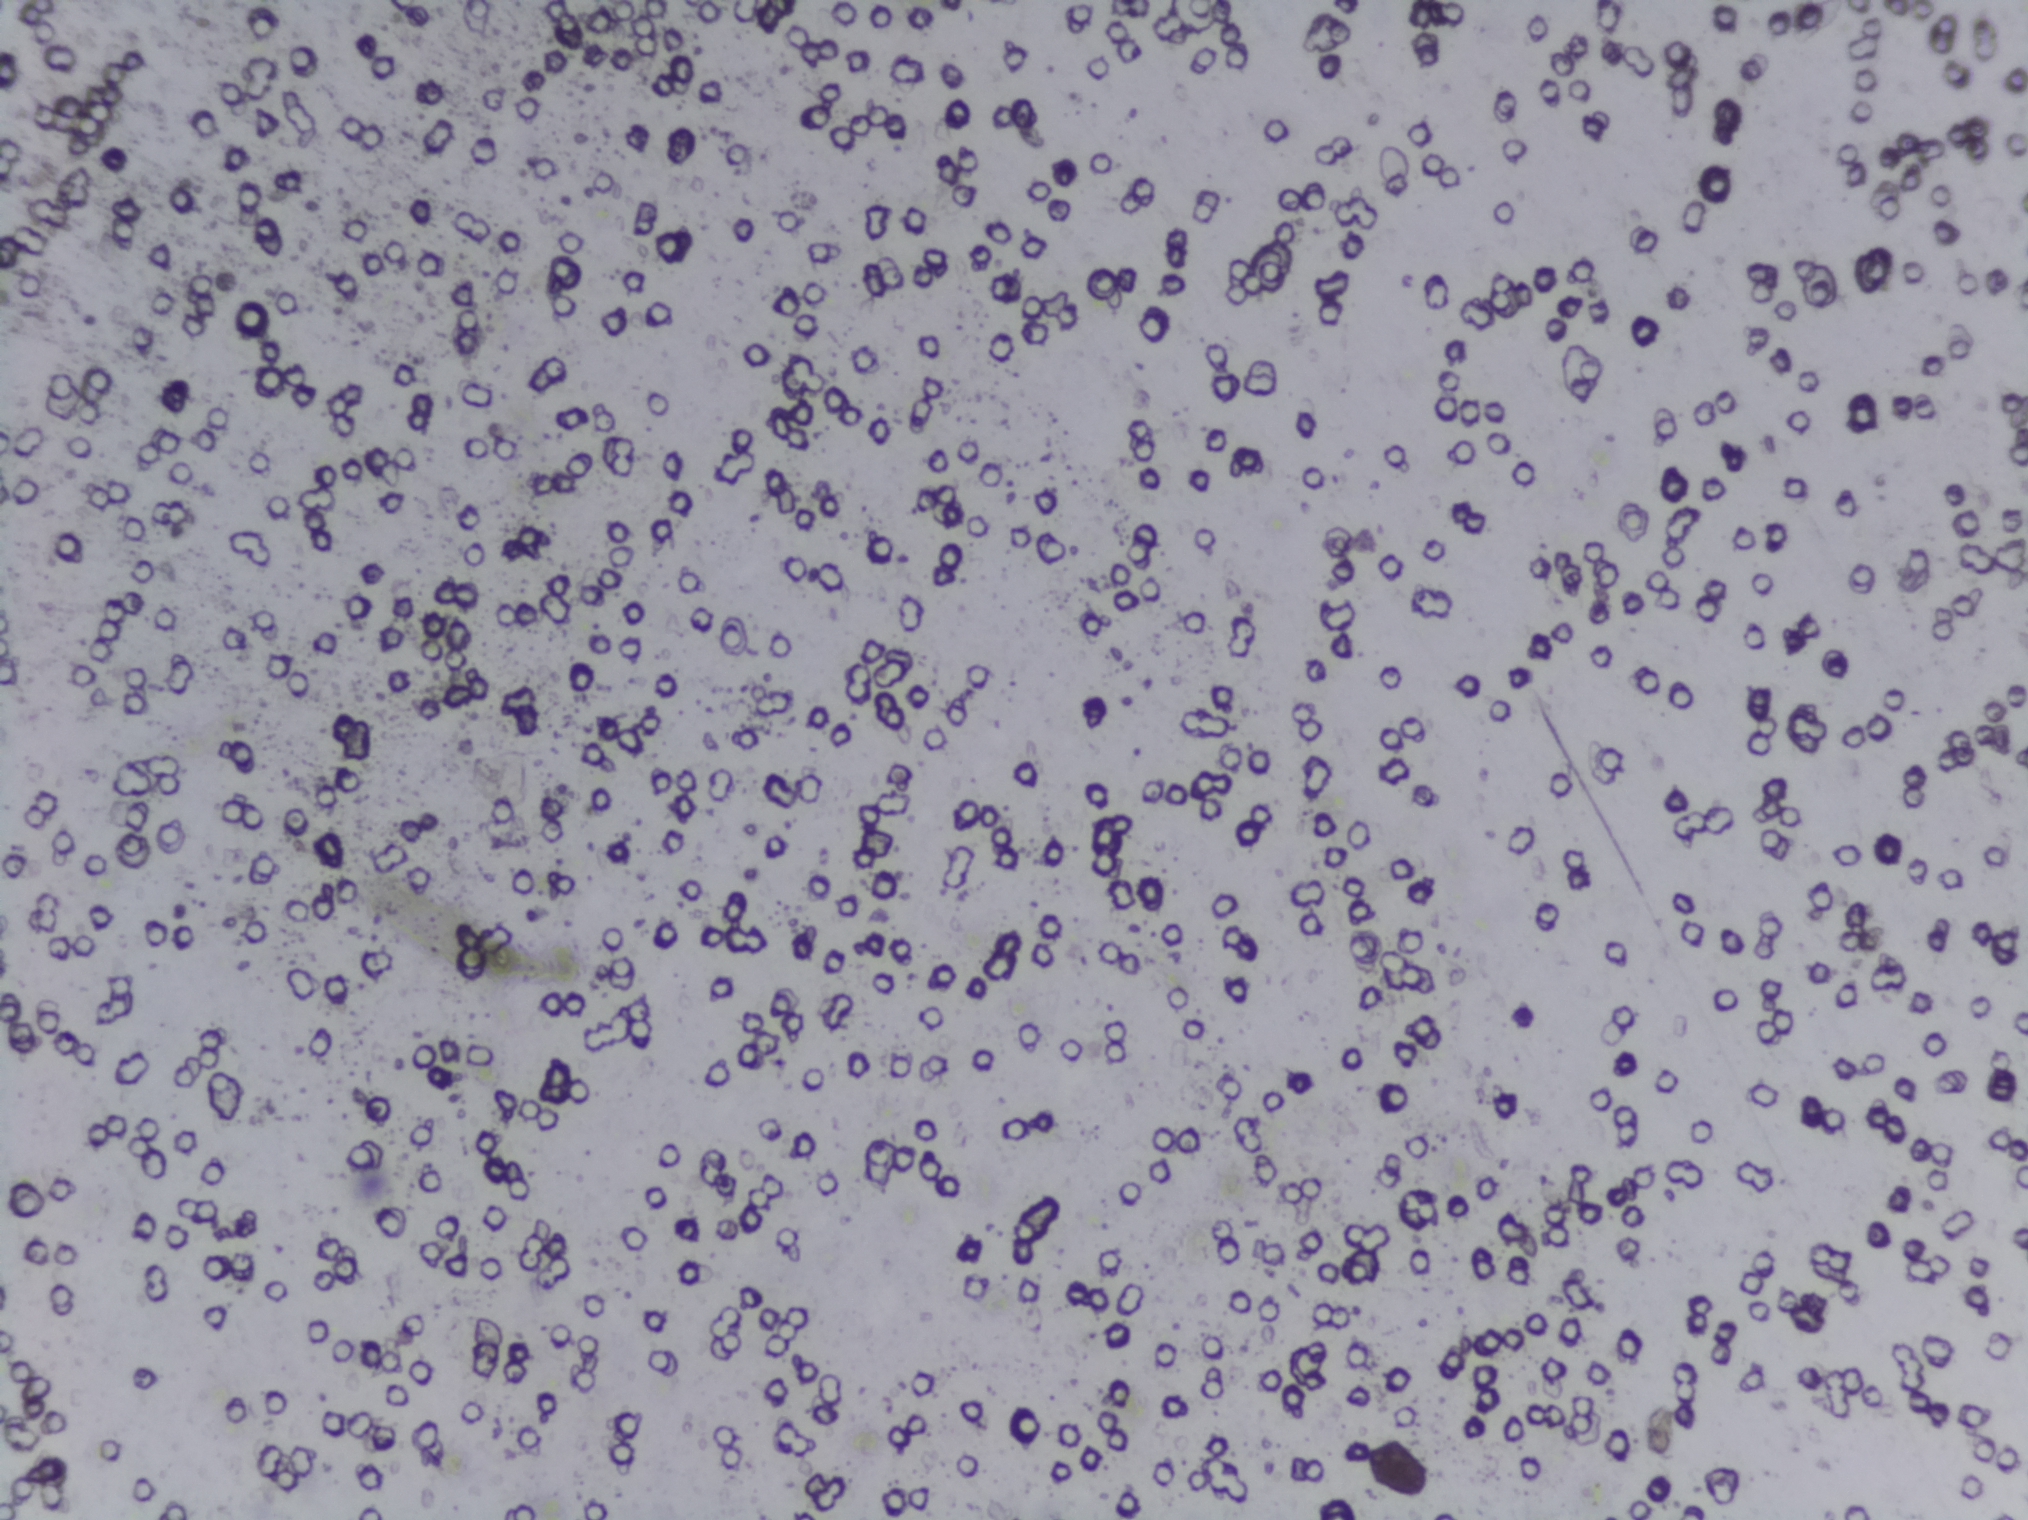
Photograph from an automated digital microscope: urine filter membrane, 4× objective.
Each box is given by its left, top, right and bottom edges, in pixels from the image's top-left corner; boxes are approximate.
Schistosoma eggs: none outlined.